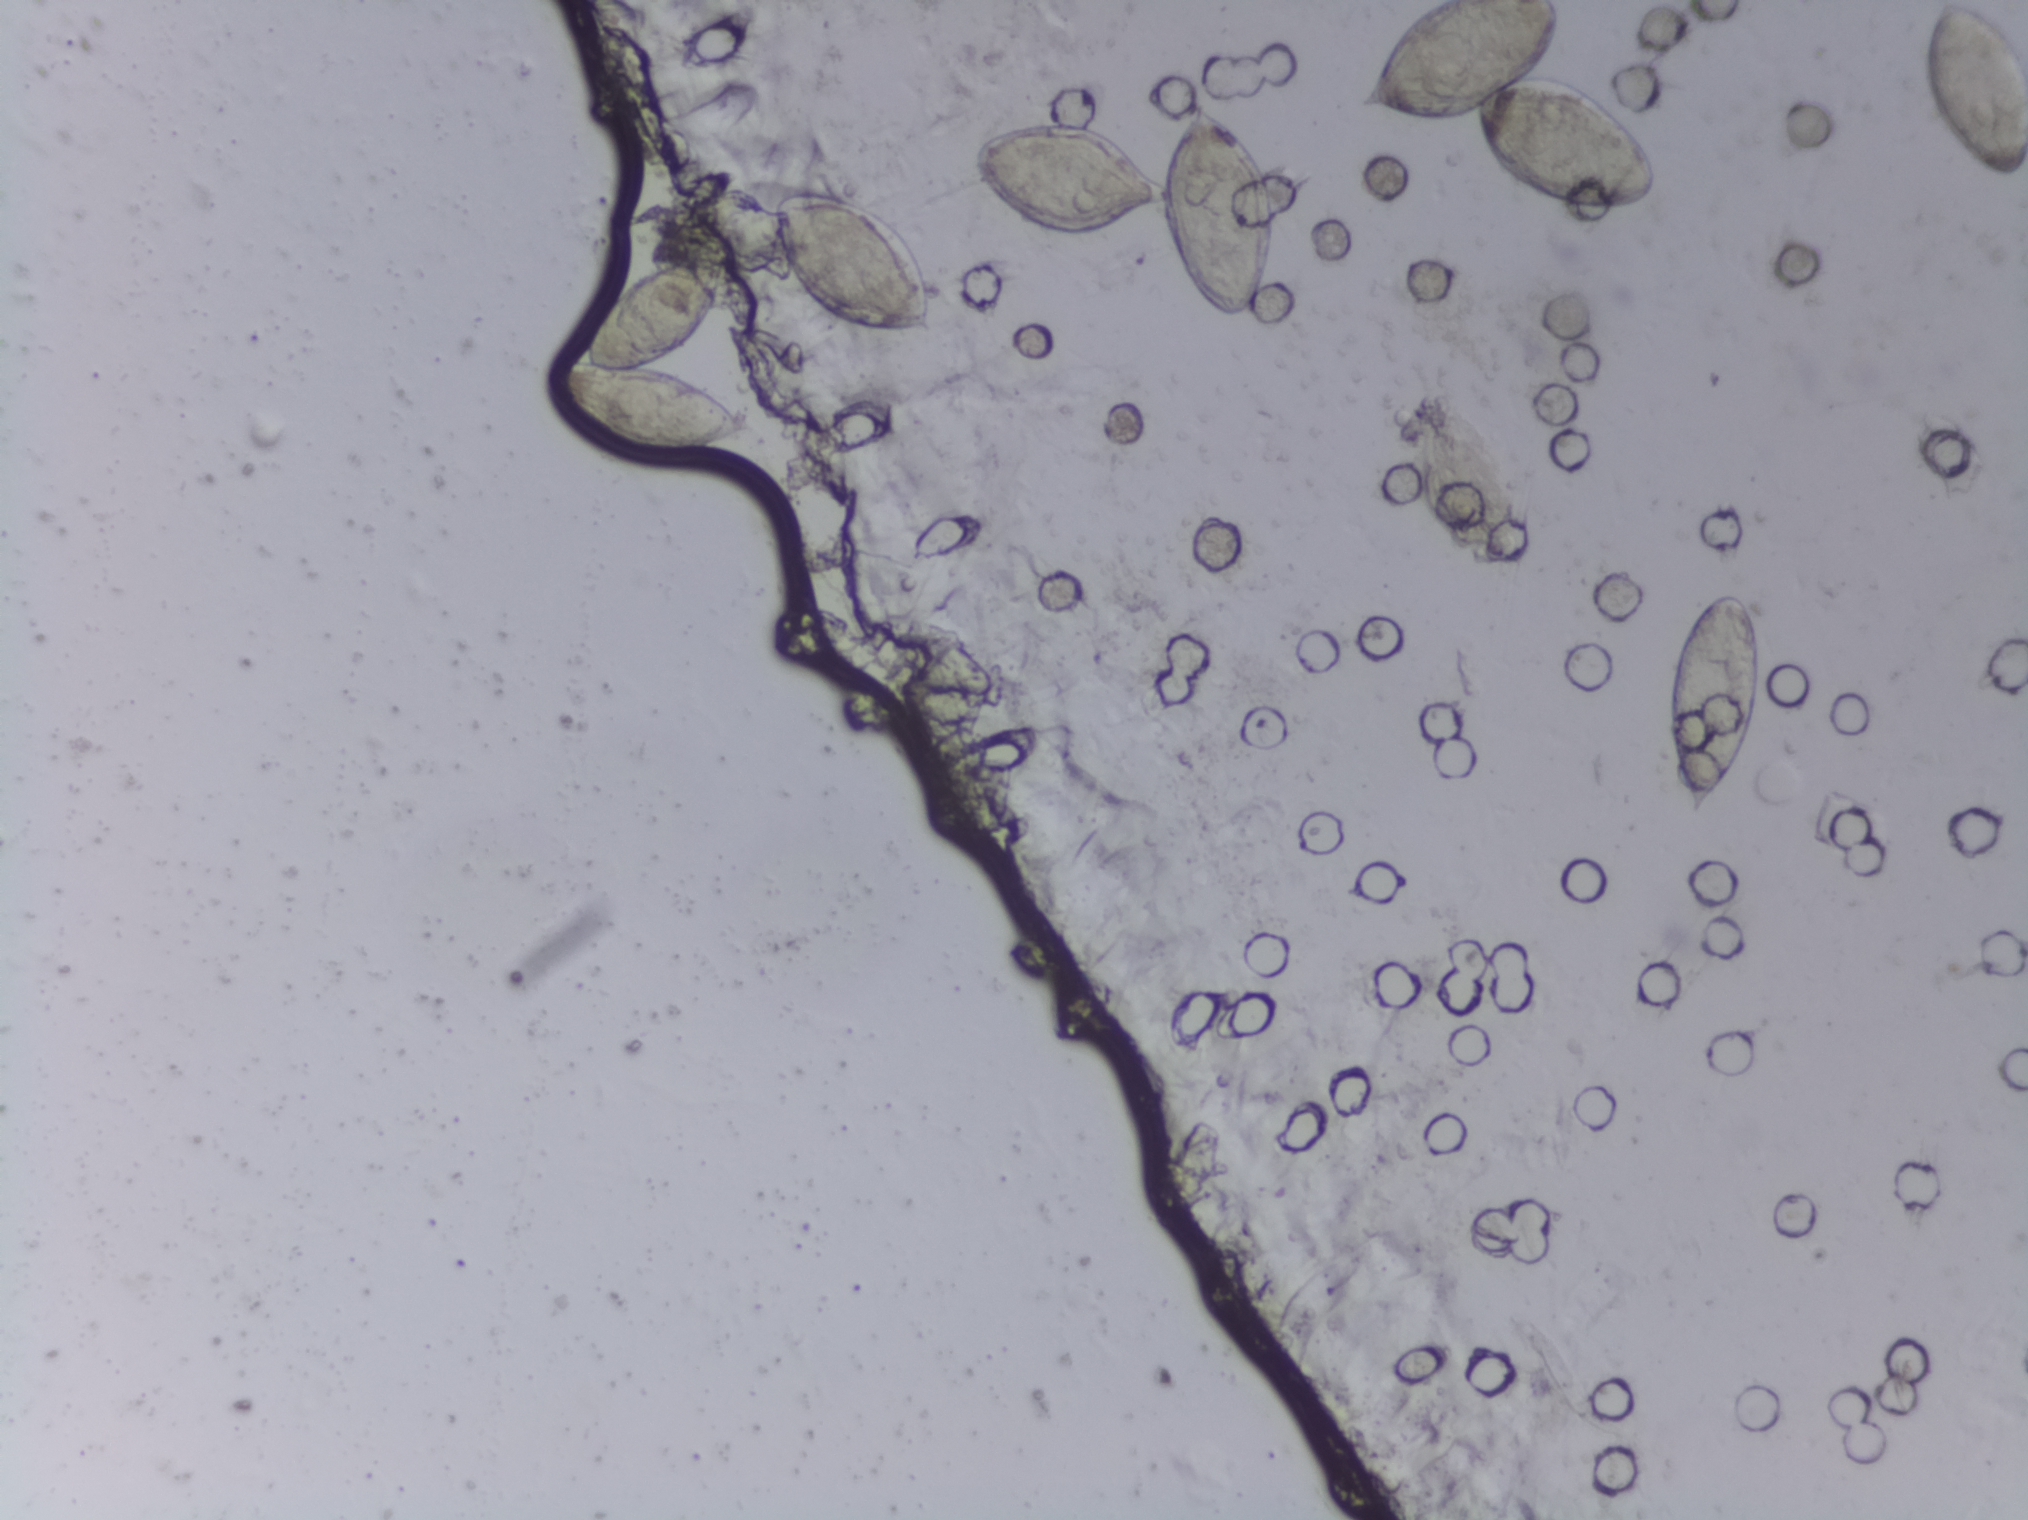
One field of view of a urine filter membrane, 4× objective, 2028 × 1520 pixels.
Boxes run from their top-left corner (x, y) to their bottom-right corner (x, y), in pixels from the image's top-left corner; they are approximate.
Schistosoma egg areas, outlined: (544, 252) to (755, 454); (773, 189) to (931, 334); (969, 105) to (1273, 322); (1356, 0) to (1657, 211) (reaching the top edge of the frame); (1665, 591) to (1763, 819); (1923, 0) to (2027, 190) (reaching the top and right edges of the frame). A single outlined area may contain several eggs.